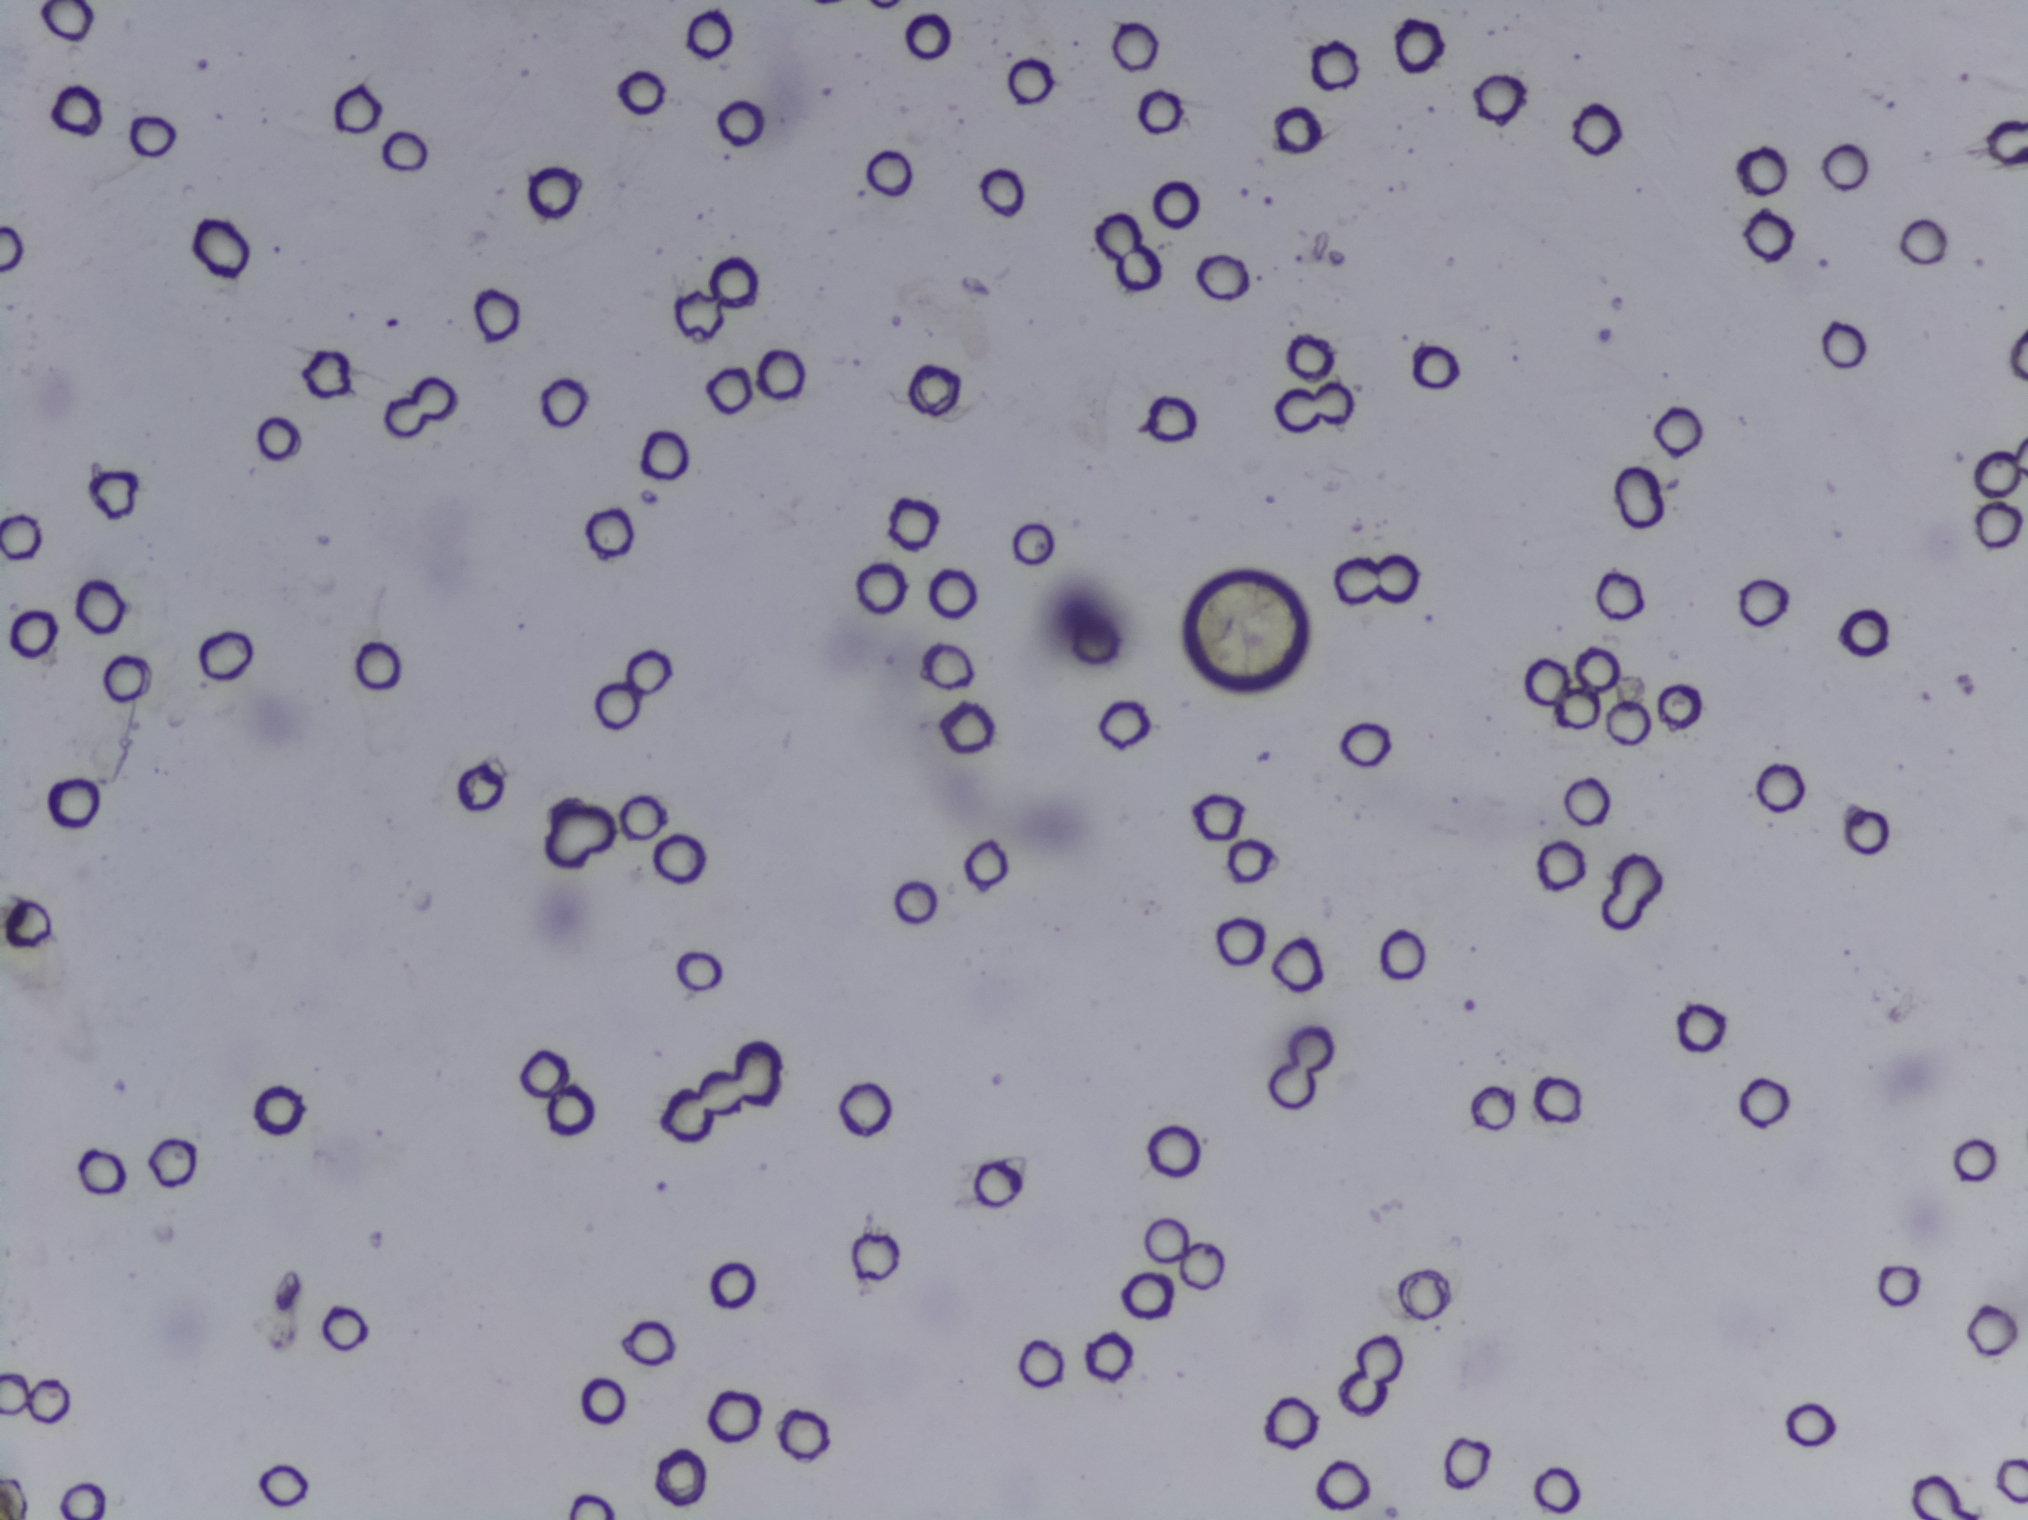
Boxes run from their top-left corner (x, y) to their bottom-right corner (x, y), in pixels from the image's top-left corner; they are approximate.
No area of this image was outlined as a Schistosoma egg.
Photograph from an automated digital microscope: urine filter membrane, 4× objective.